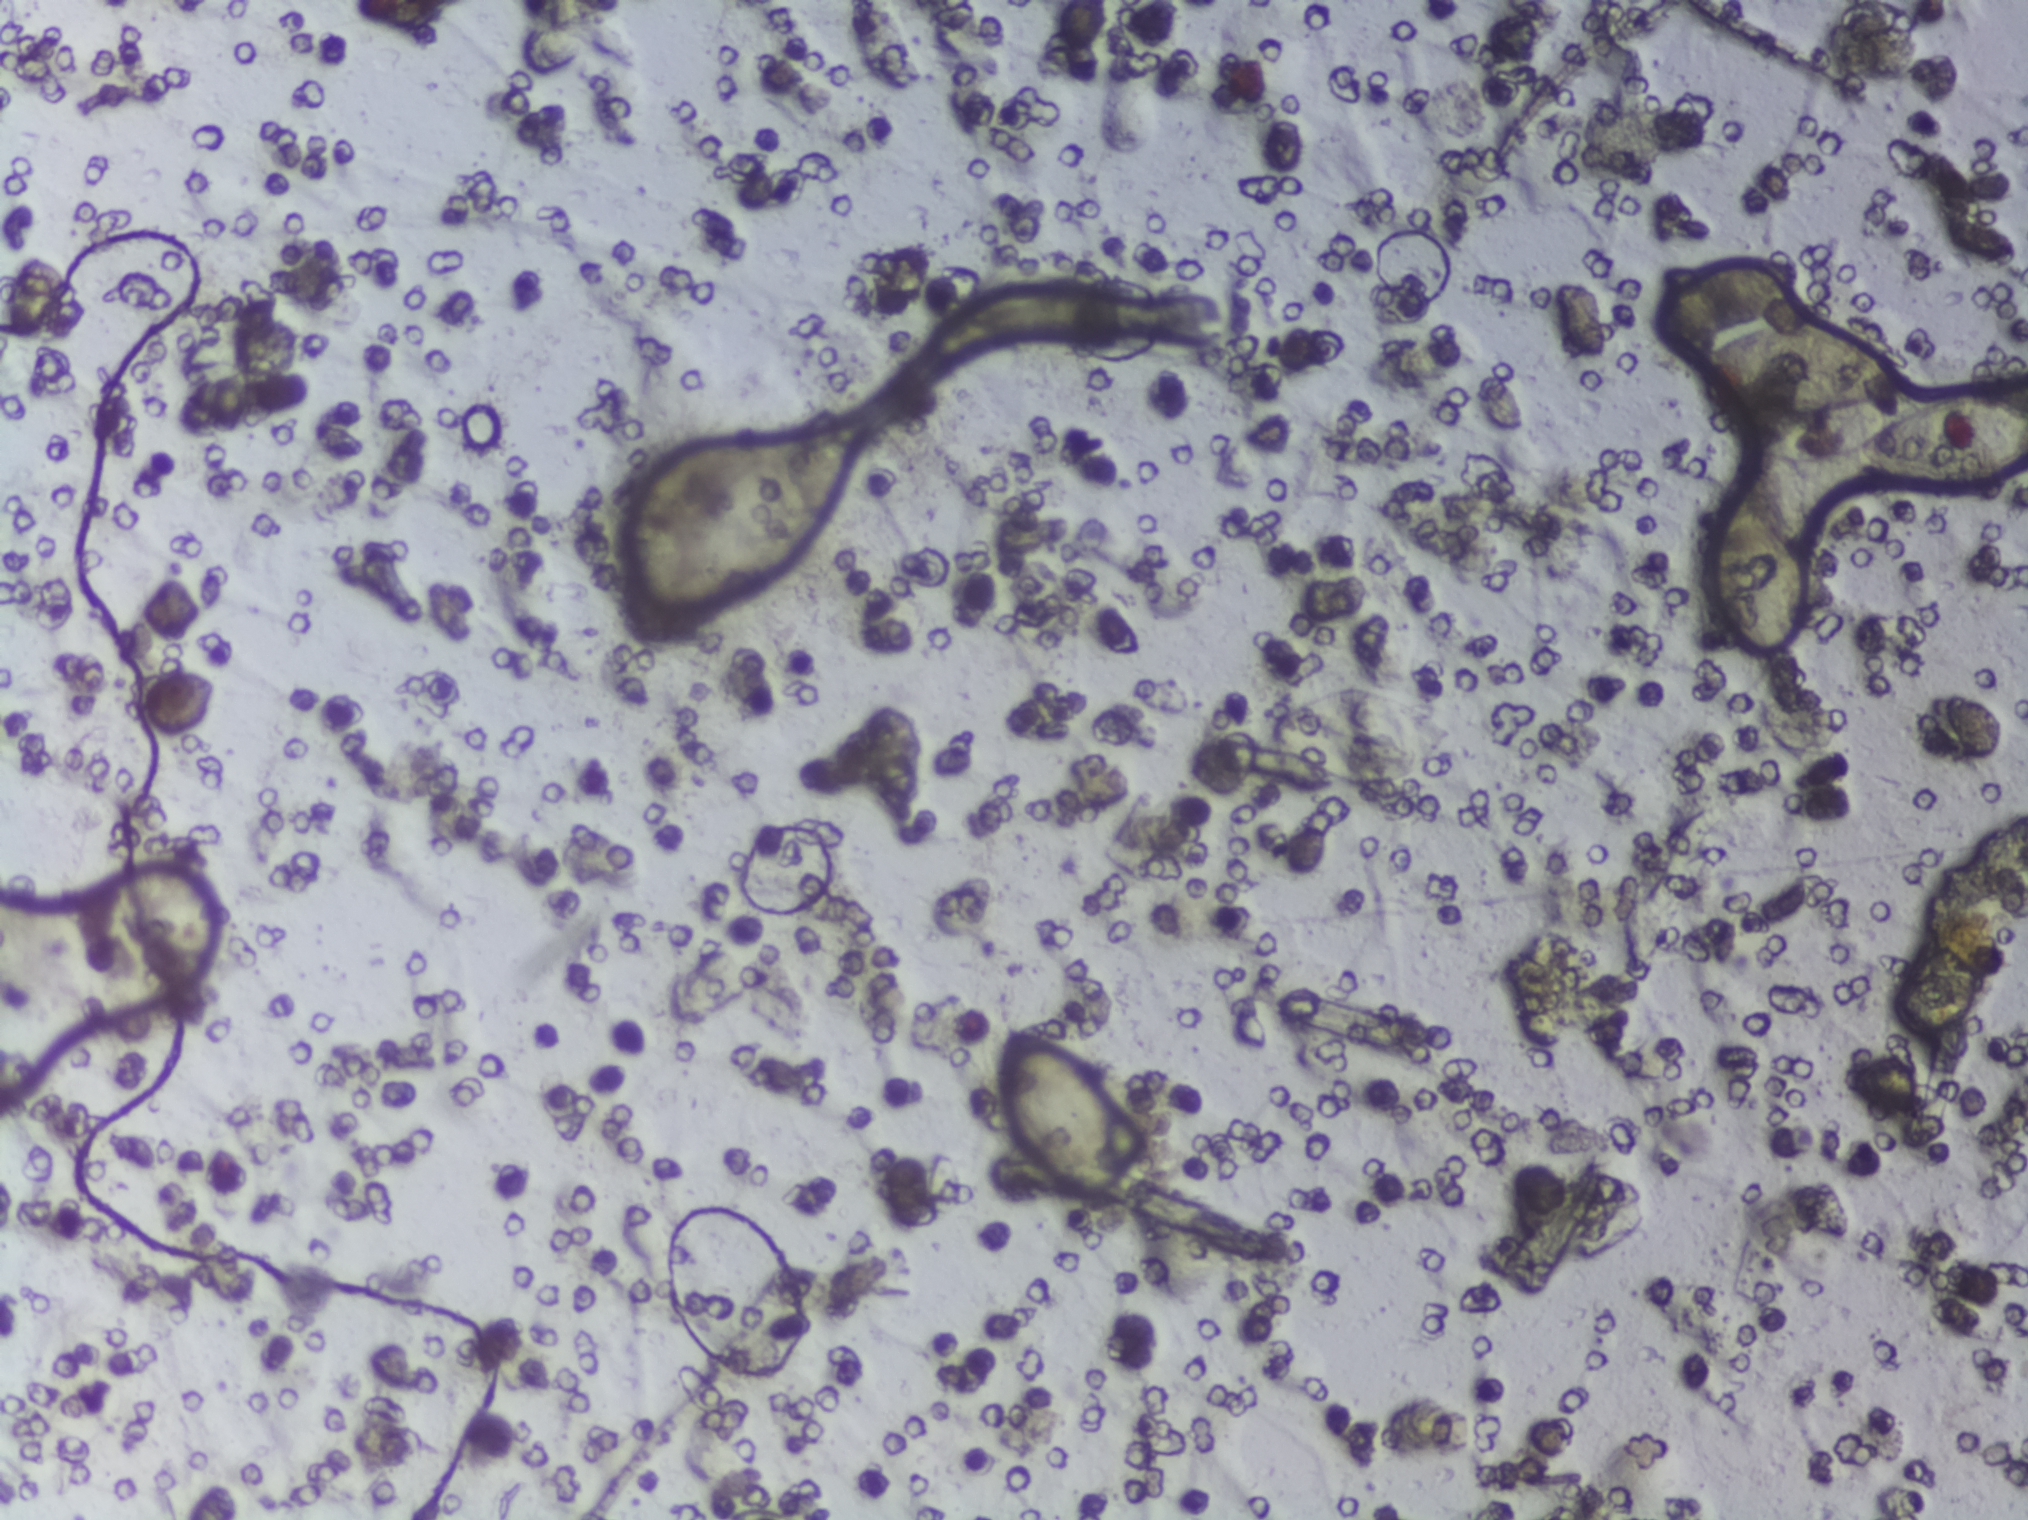
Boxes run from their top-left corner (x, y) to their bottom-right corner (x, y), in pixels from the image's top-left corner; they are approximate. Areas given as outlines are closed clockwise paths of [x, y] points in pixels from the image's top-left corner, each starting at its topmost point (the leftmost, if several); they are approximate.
Four areas of this image are outlined as Schistosoma eggs, from left to right: box (624, 430) to (864, 607); box (998, 1024) to (1122, 1193); outline [1761, 253], [1798, 261], [1806, 294], [1752, 323], [1807, 321], [1863, 341], [1893, 363], [1902, 390], [1920, 402], [1940, 392], [1969, 392], [2027, 409], [2027, 454], [1989, 478], [1957, 484], [1906, 480], [1863, 454], [1767, 458], [1752, 438], [1794, 416], [1728, 391], [1703, 361], [1721, 338], [1744, 326], [1684, 330], [1661, 320], [1663, 305], [1698, 280], [1706, 262] (reaching the right edge of the frame); box (1707, 492) to (1809, 663). The marked pixels themselves, not the boxes and the outline around them, cover about 2.9% of the image. Eggs that touch can end up inside the same outlined area.
Microscope photograph (4× objective) of a membrane that a urine sample was filtered through.